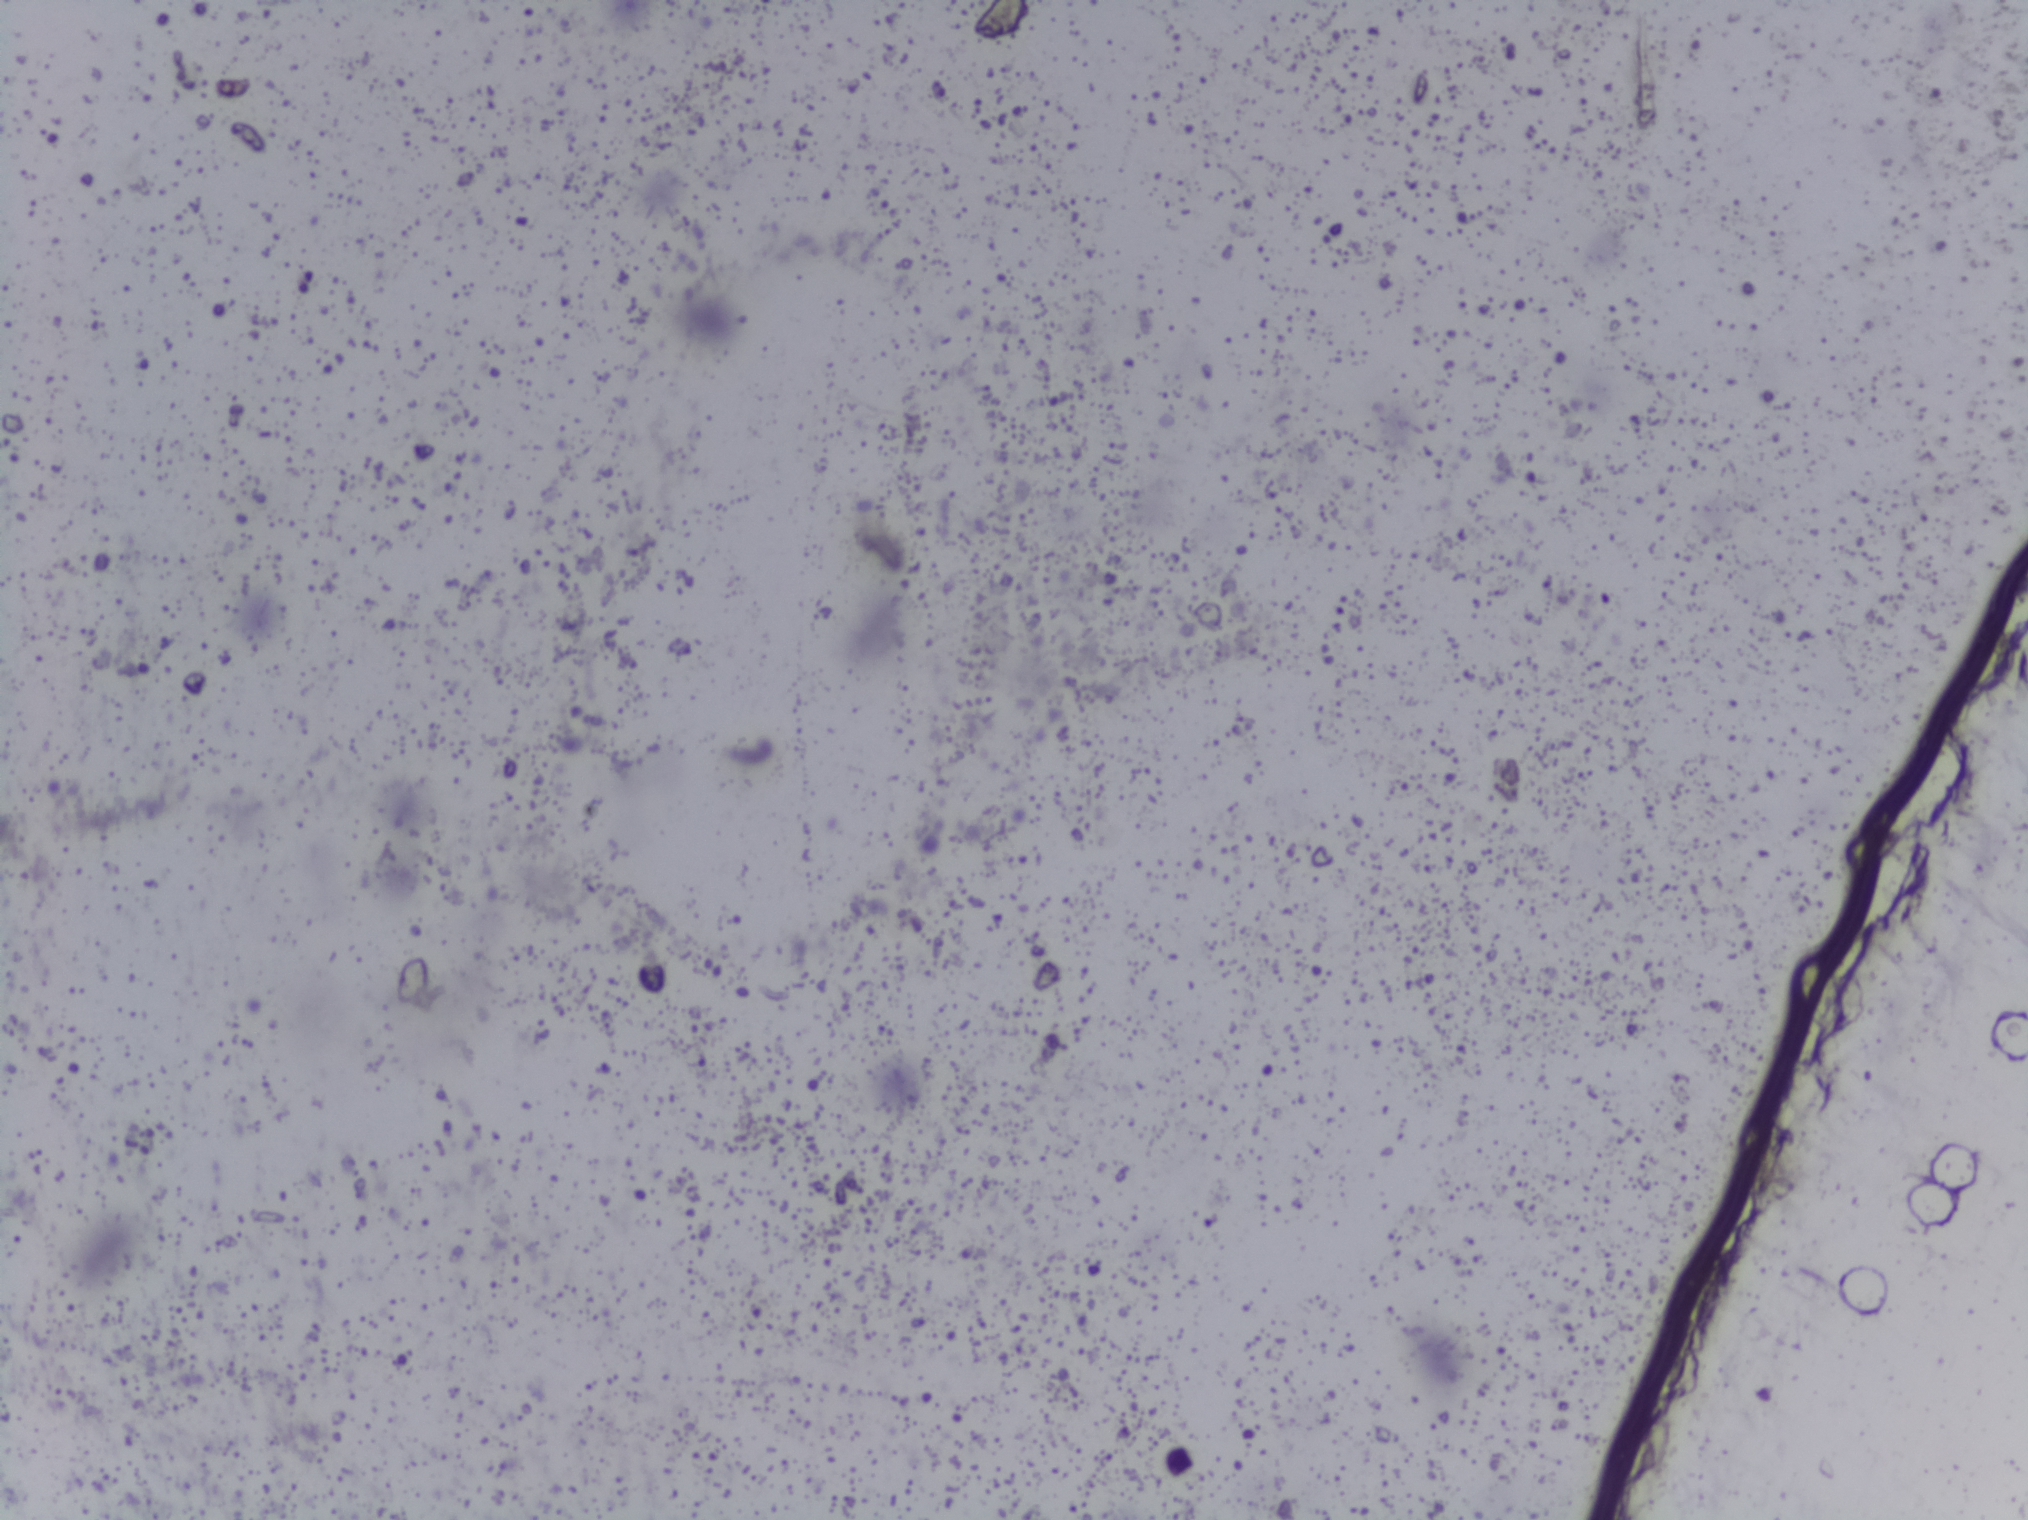
One field of view of a urine filter membrane, 4× objective, 2028 × 1520 pixels. The image covers about 1.5 × 1.1 mm of the membrane.
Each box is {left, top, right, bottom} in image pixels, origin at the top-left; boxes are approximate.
No area of this image was outlined as a Schistosoma egg.